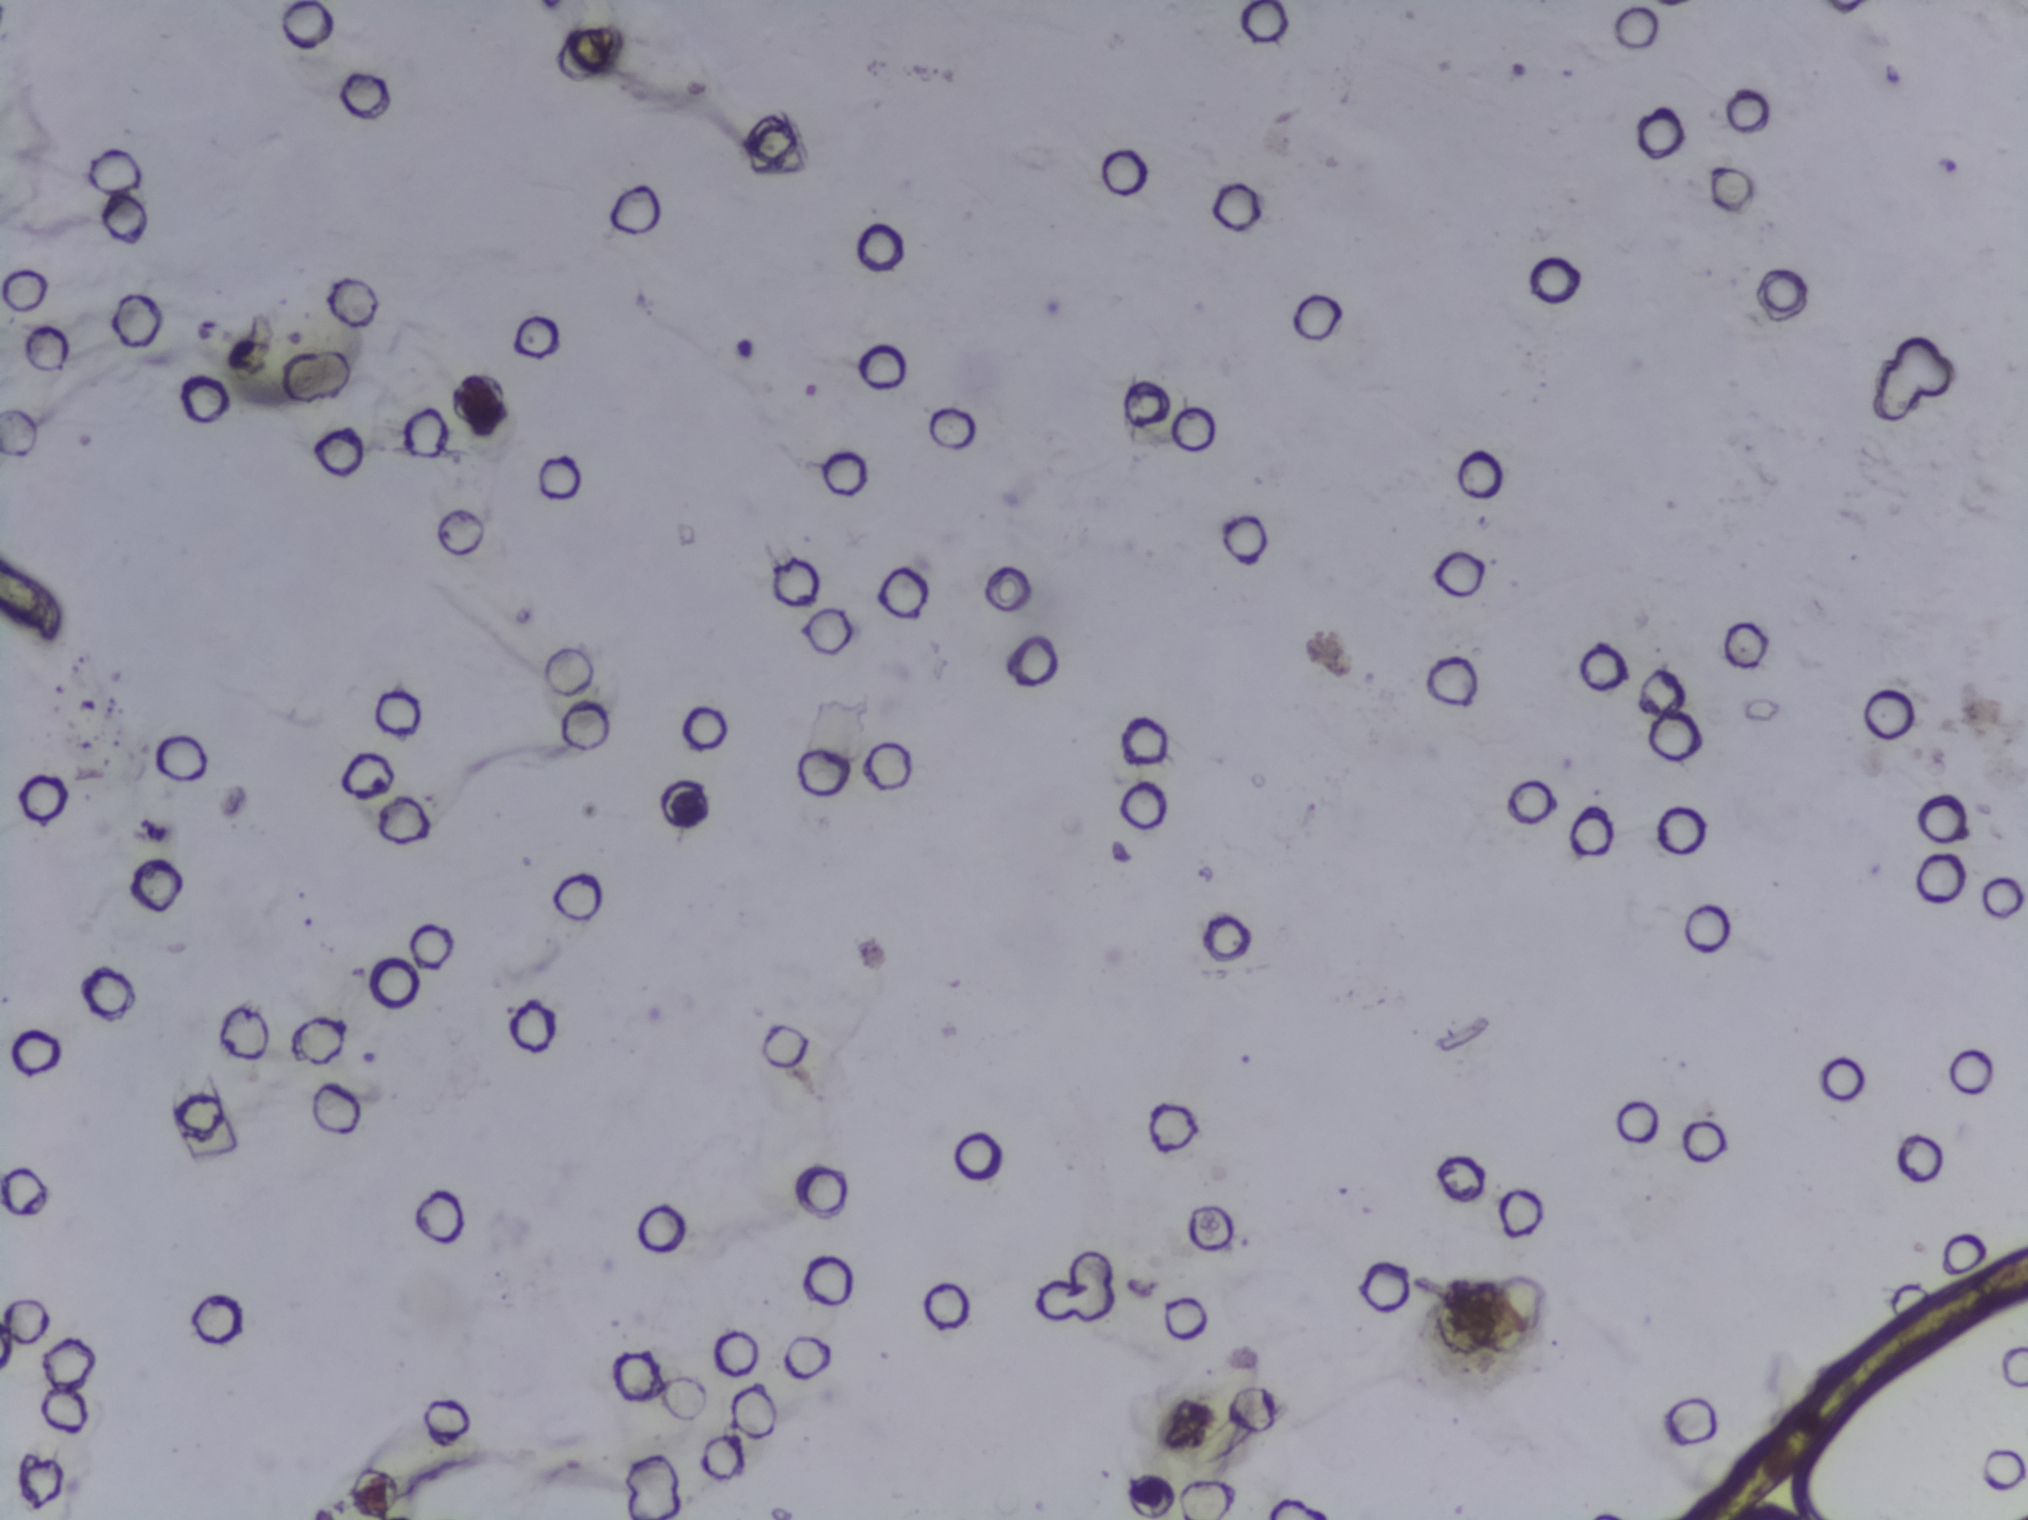
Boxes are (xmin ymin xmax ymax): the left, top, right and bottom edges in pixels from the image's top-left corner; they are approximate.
The expert annotation outlines no Schistosoma egg in this image.
One field of view of a urine filter membrane, 4× objective, 2028 × 1520 pixels. The image covers about 1.5 × 1.1 mm of the membrane.